Urine filtration membrane under a 4× objective, photographed by an automated digital microscope.
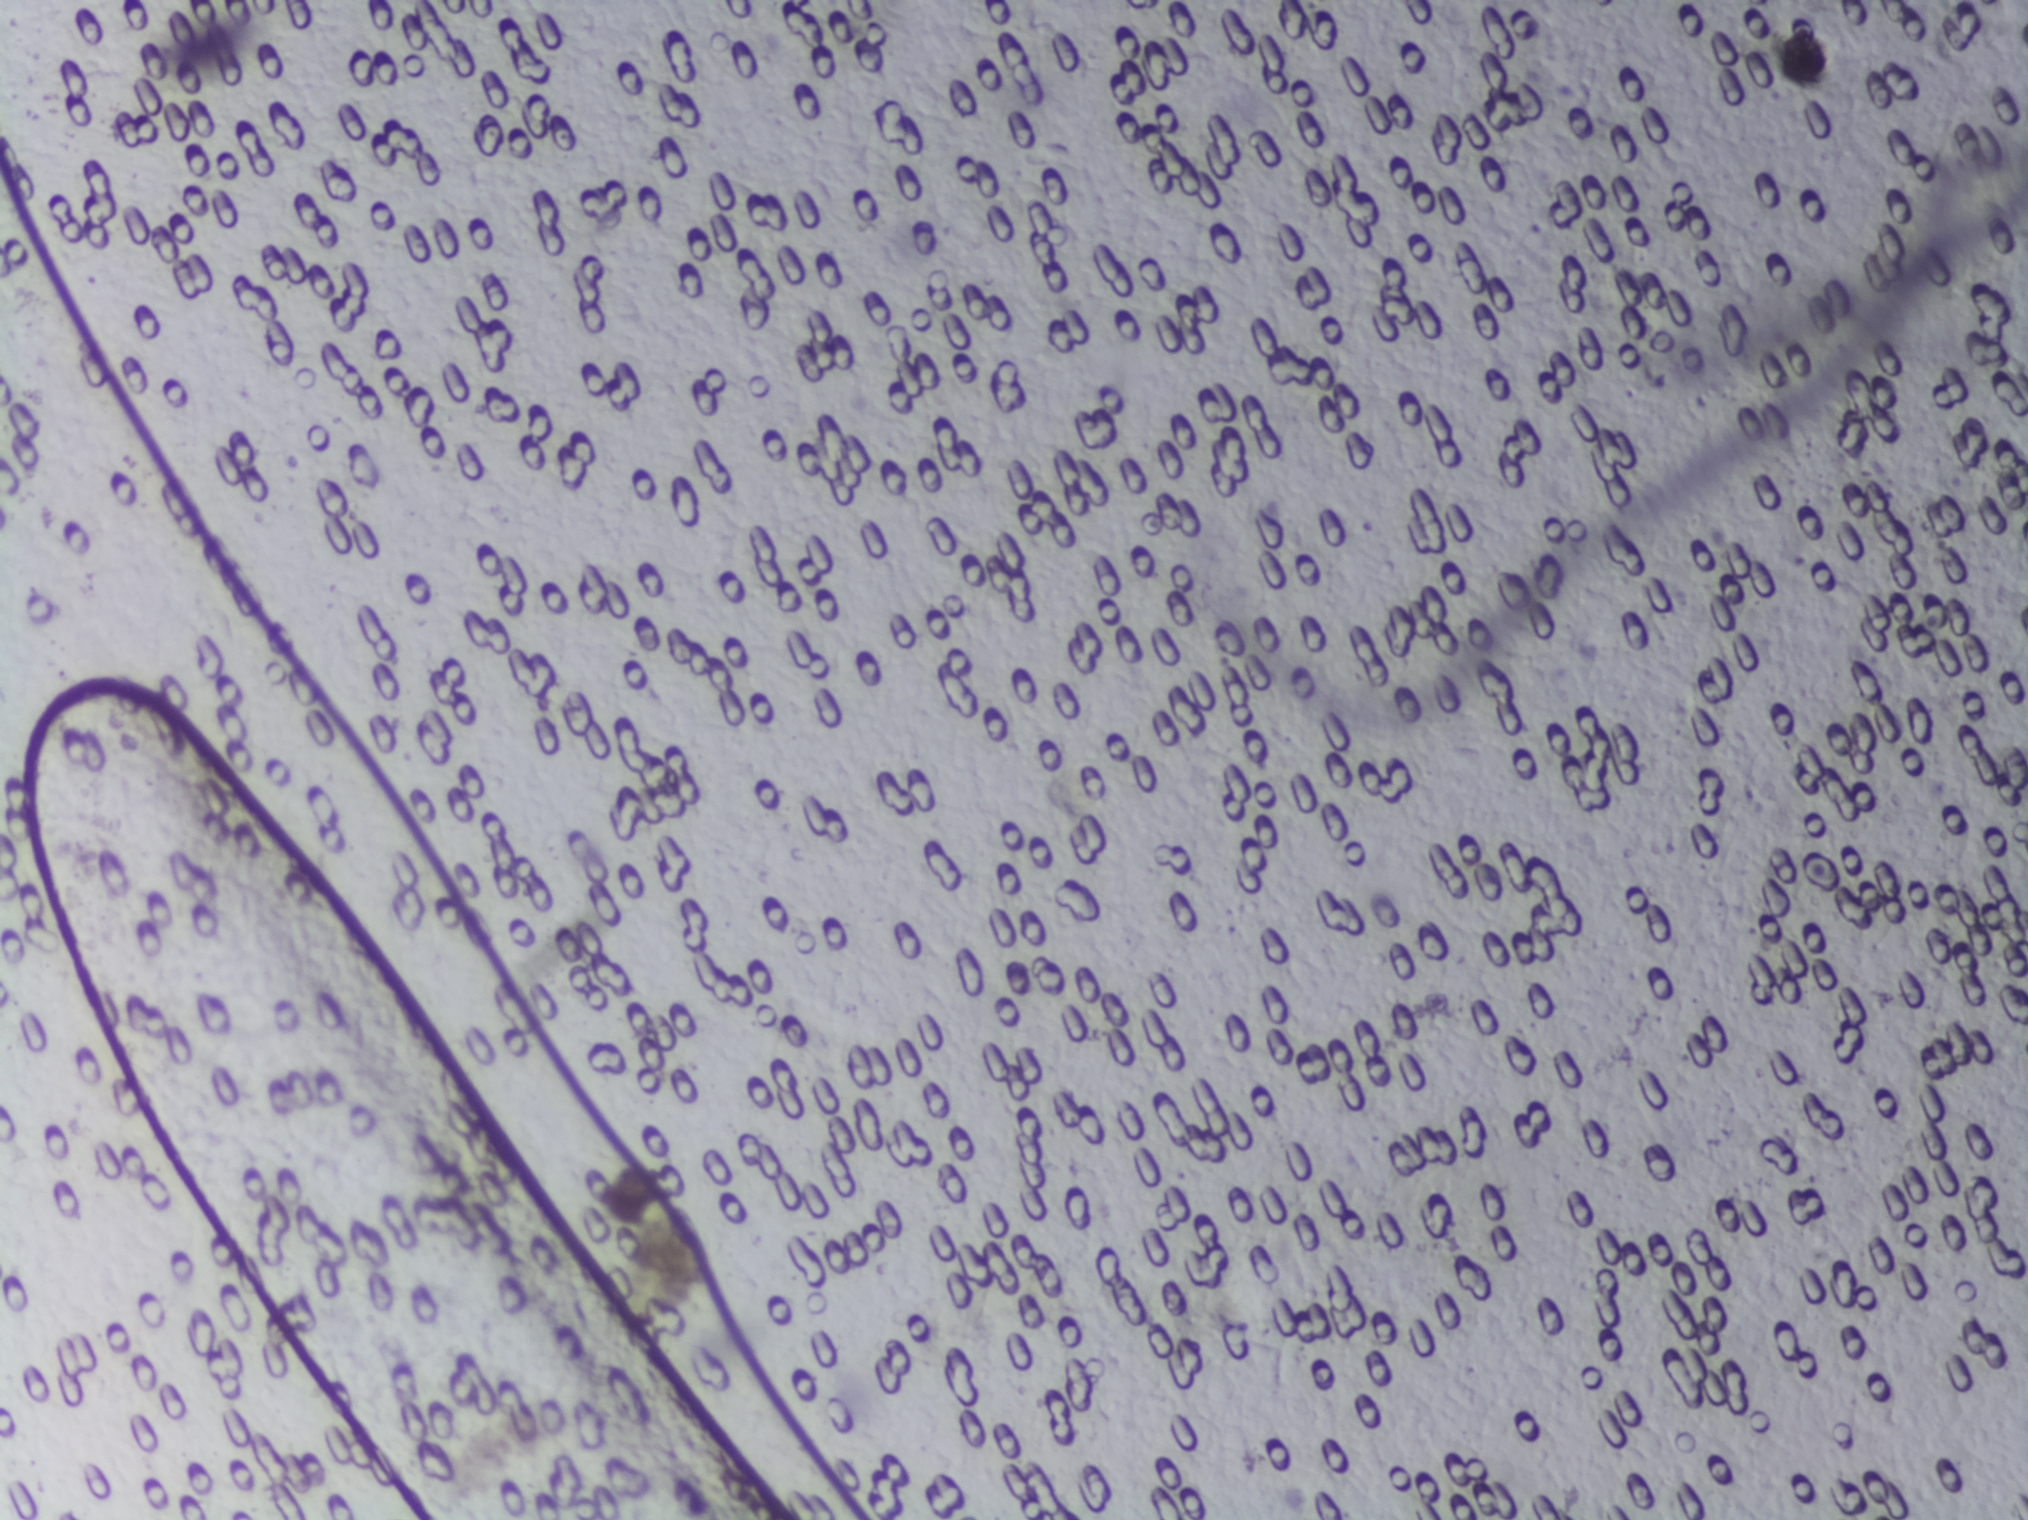
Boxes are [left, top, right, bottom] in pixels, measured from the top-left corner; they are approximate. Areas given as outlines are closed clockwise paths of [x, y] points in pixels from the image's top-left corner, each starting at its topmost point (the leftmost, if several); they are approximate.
No area of this image was outlined as a Schistosoma egg.